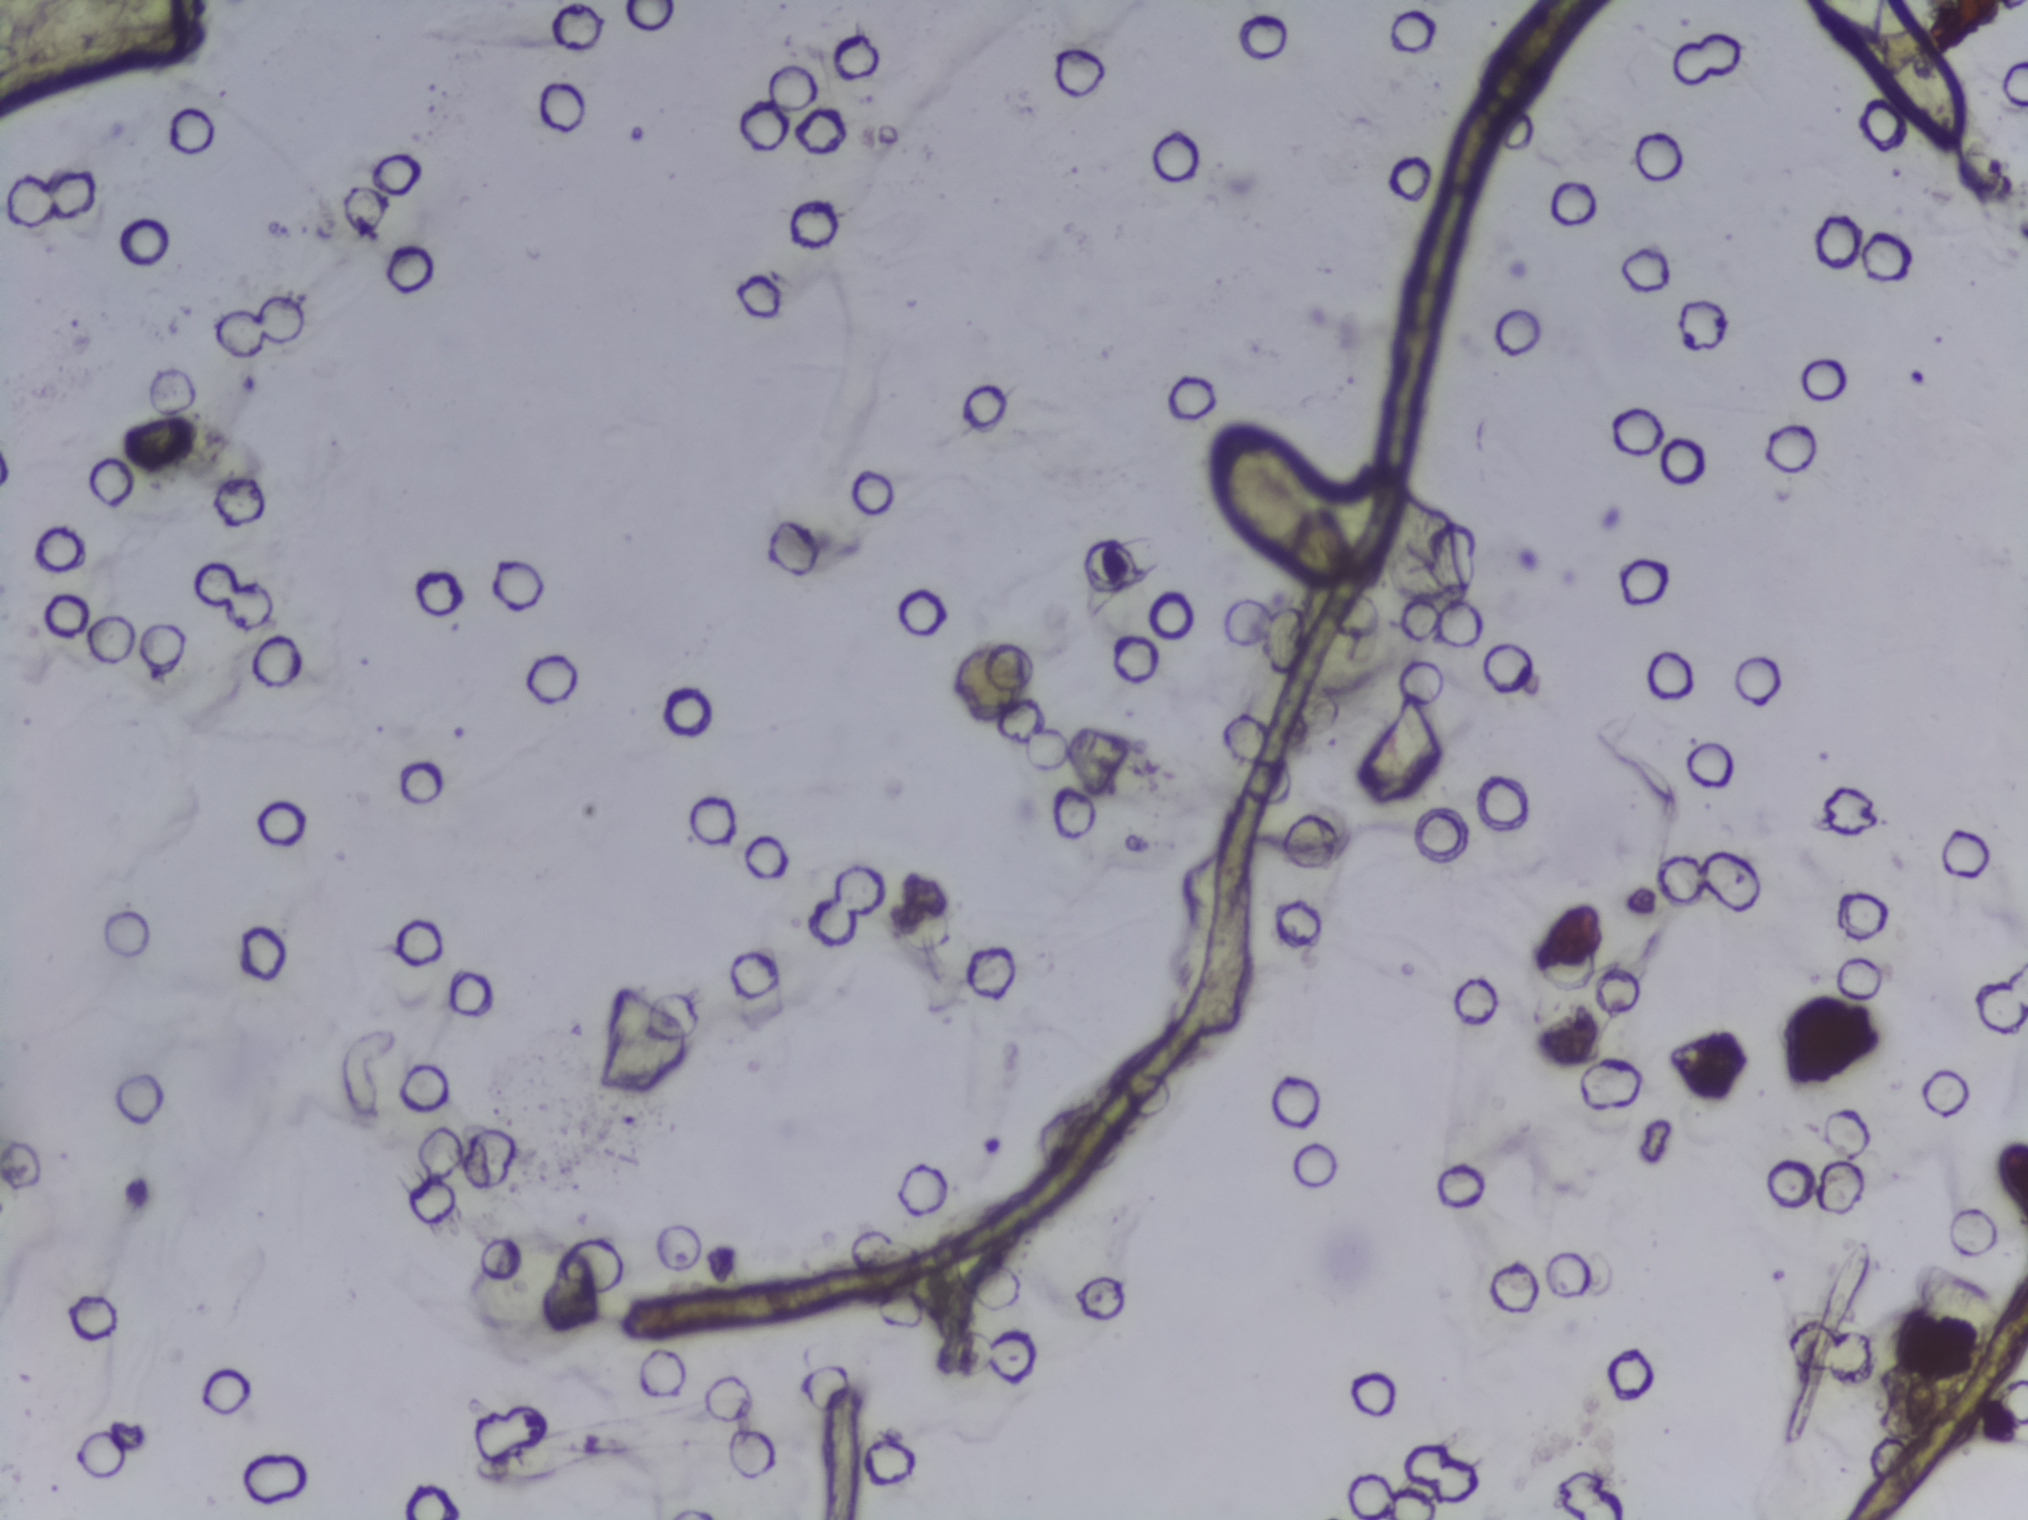
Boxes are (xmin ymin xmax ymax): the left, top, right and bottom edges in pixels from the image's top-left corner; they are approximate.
One area of this image is outlined as Schistosoma eggs: (xmin=1205 ymin=423 xmax=1311 ymax=566). The marked pixels themselves, not the box around them, cover about 0.4% of the image. A single outlined area may contain several eggs.
Photomicrograph of a urine filtration membrane, 4× objective.